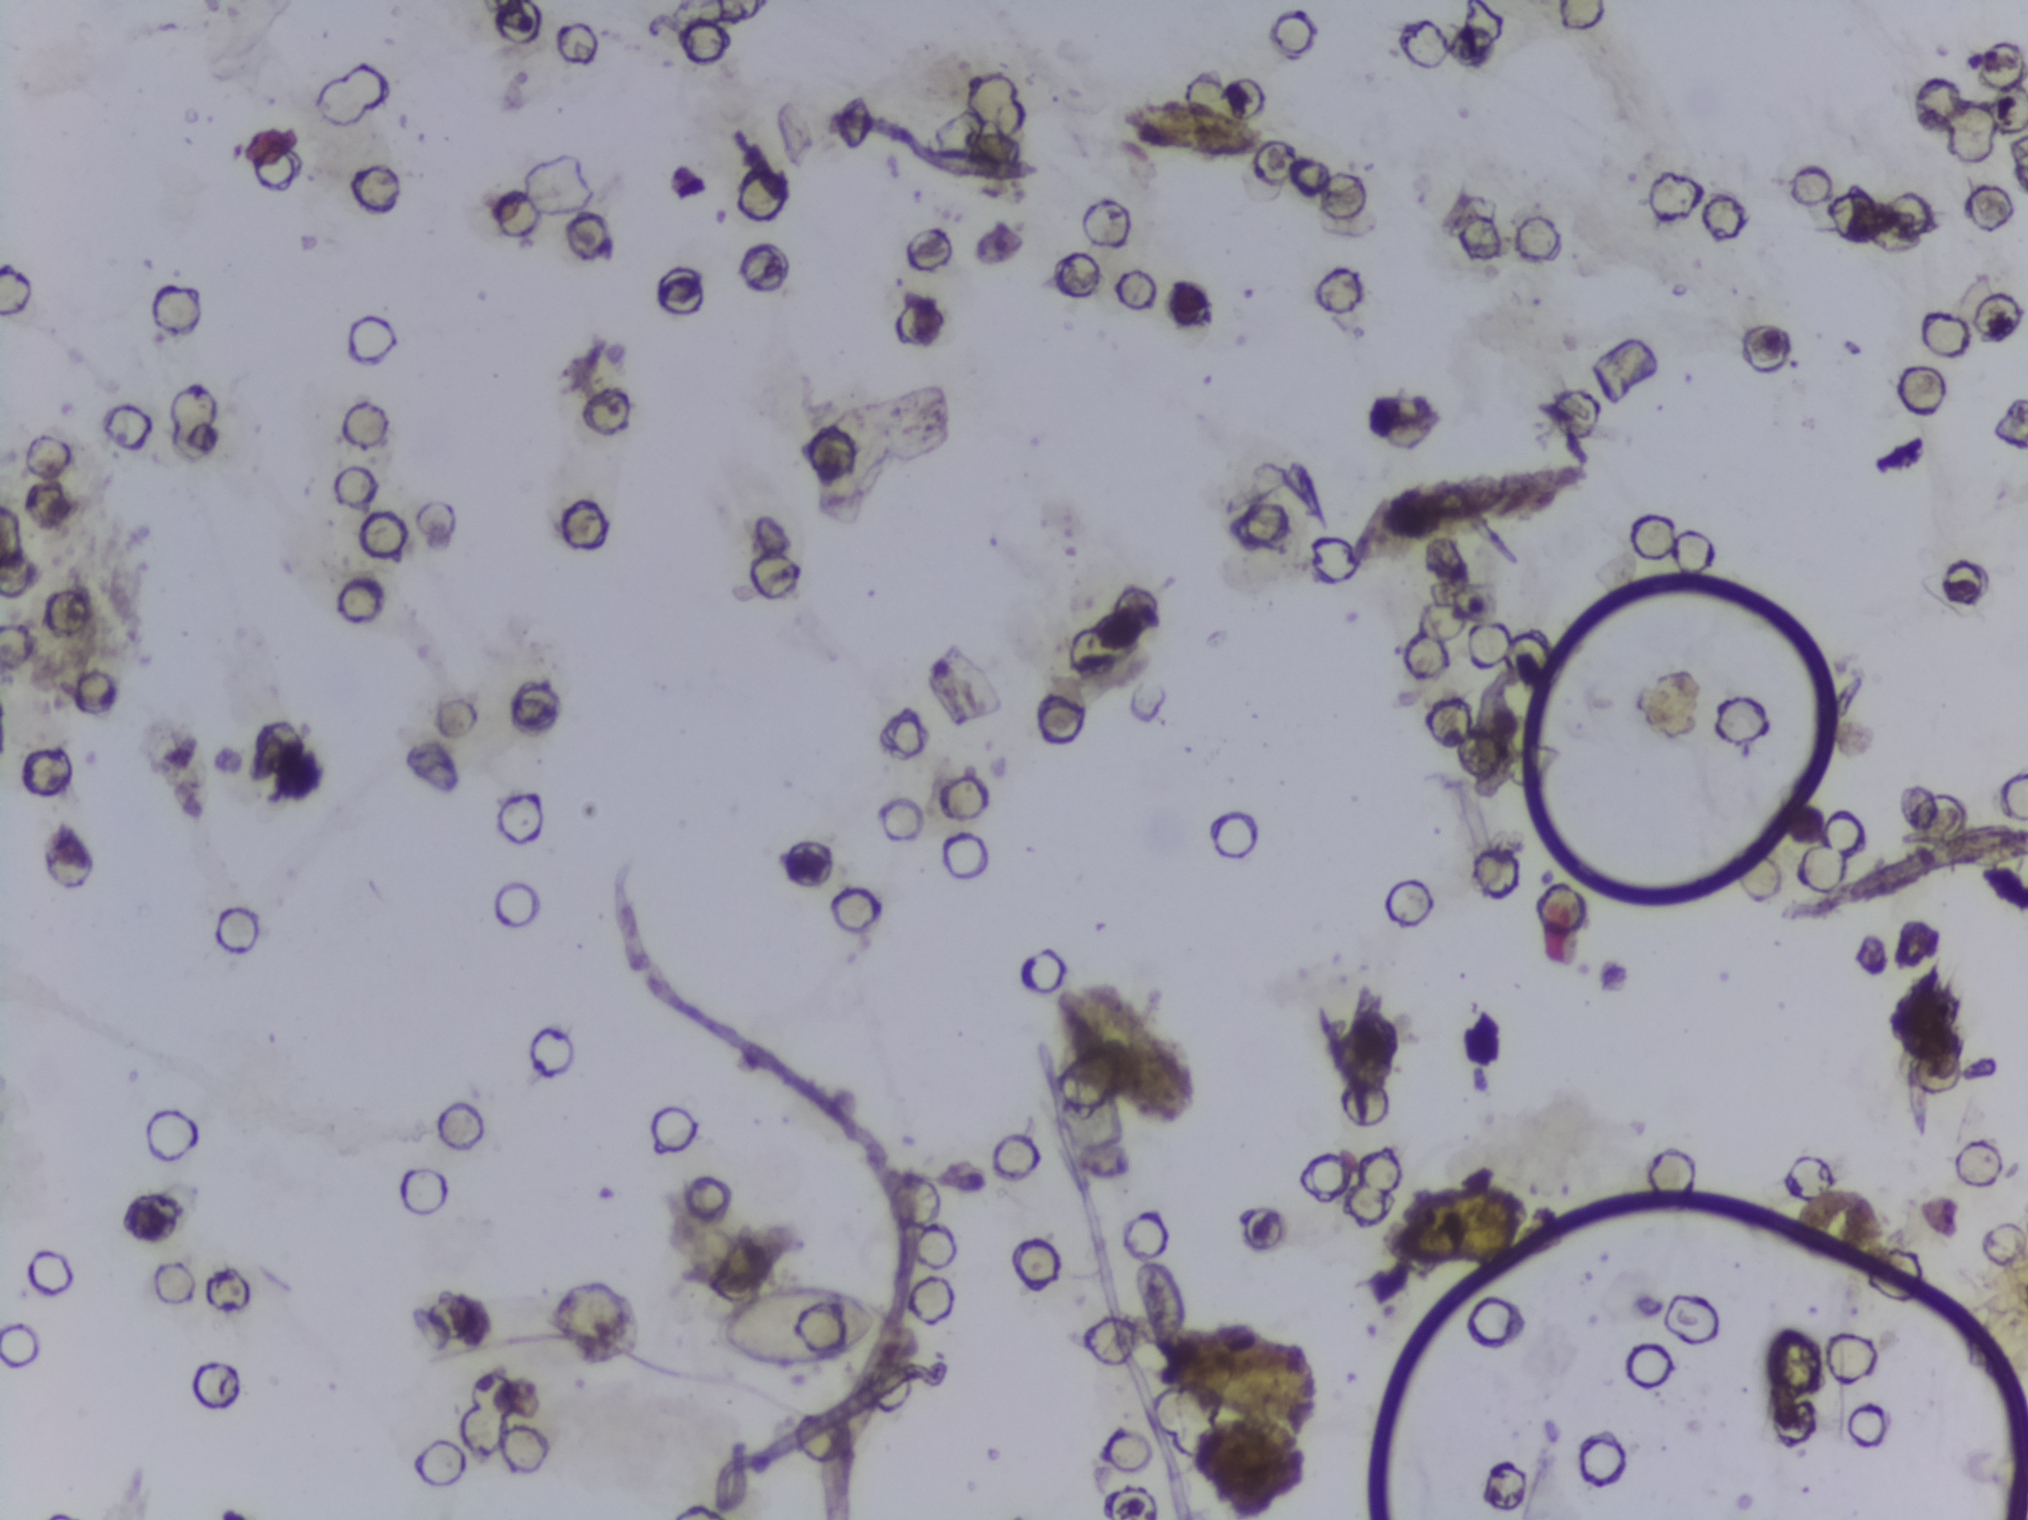
Photograph from an automated digital microscope: urine filter membrane, 4× objective.
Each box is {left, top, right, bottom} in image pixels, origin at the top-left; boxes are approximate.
Findings: one area outlined as Schistosoma eggs. Location: {719, 1282, 905, 1375}. A single outlined area may contain several eggs.